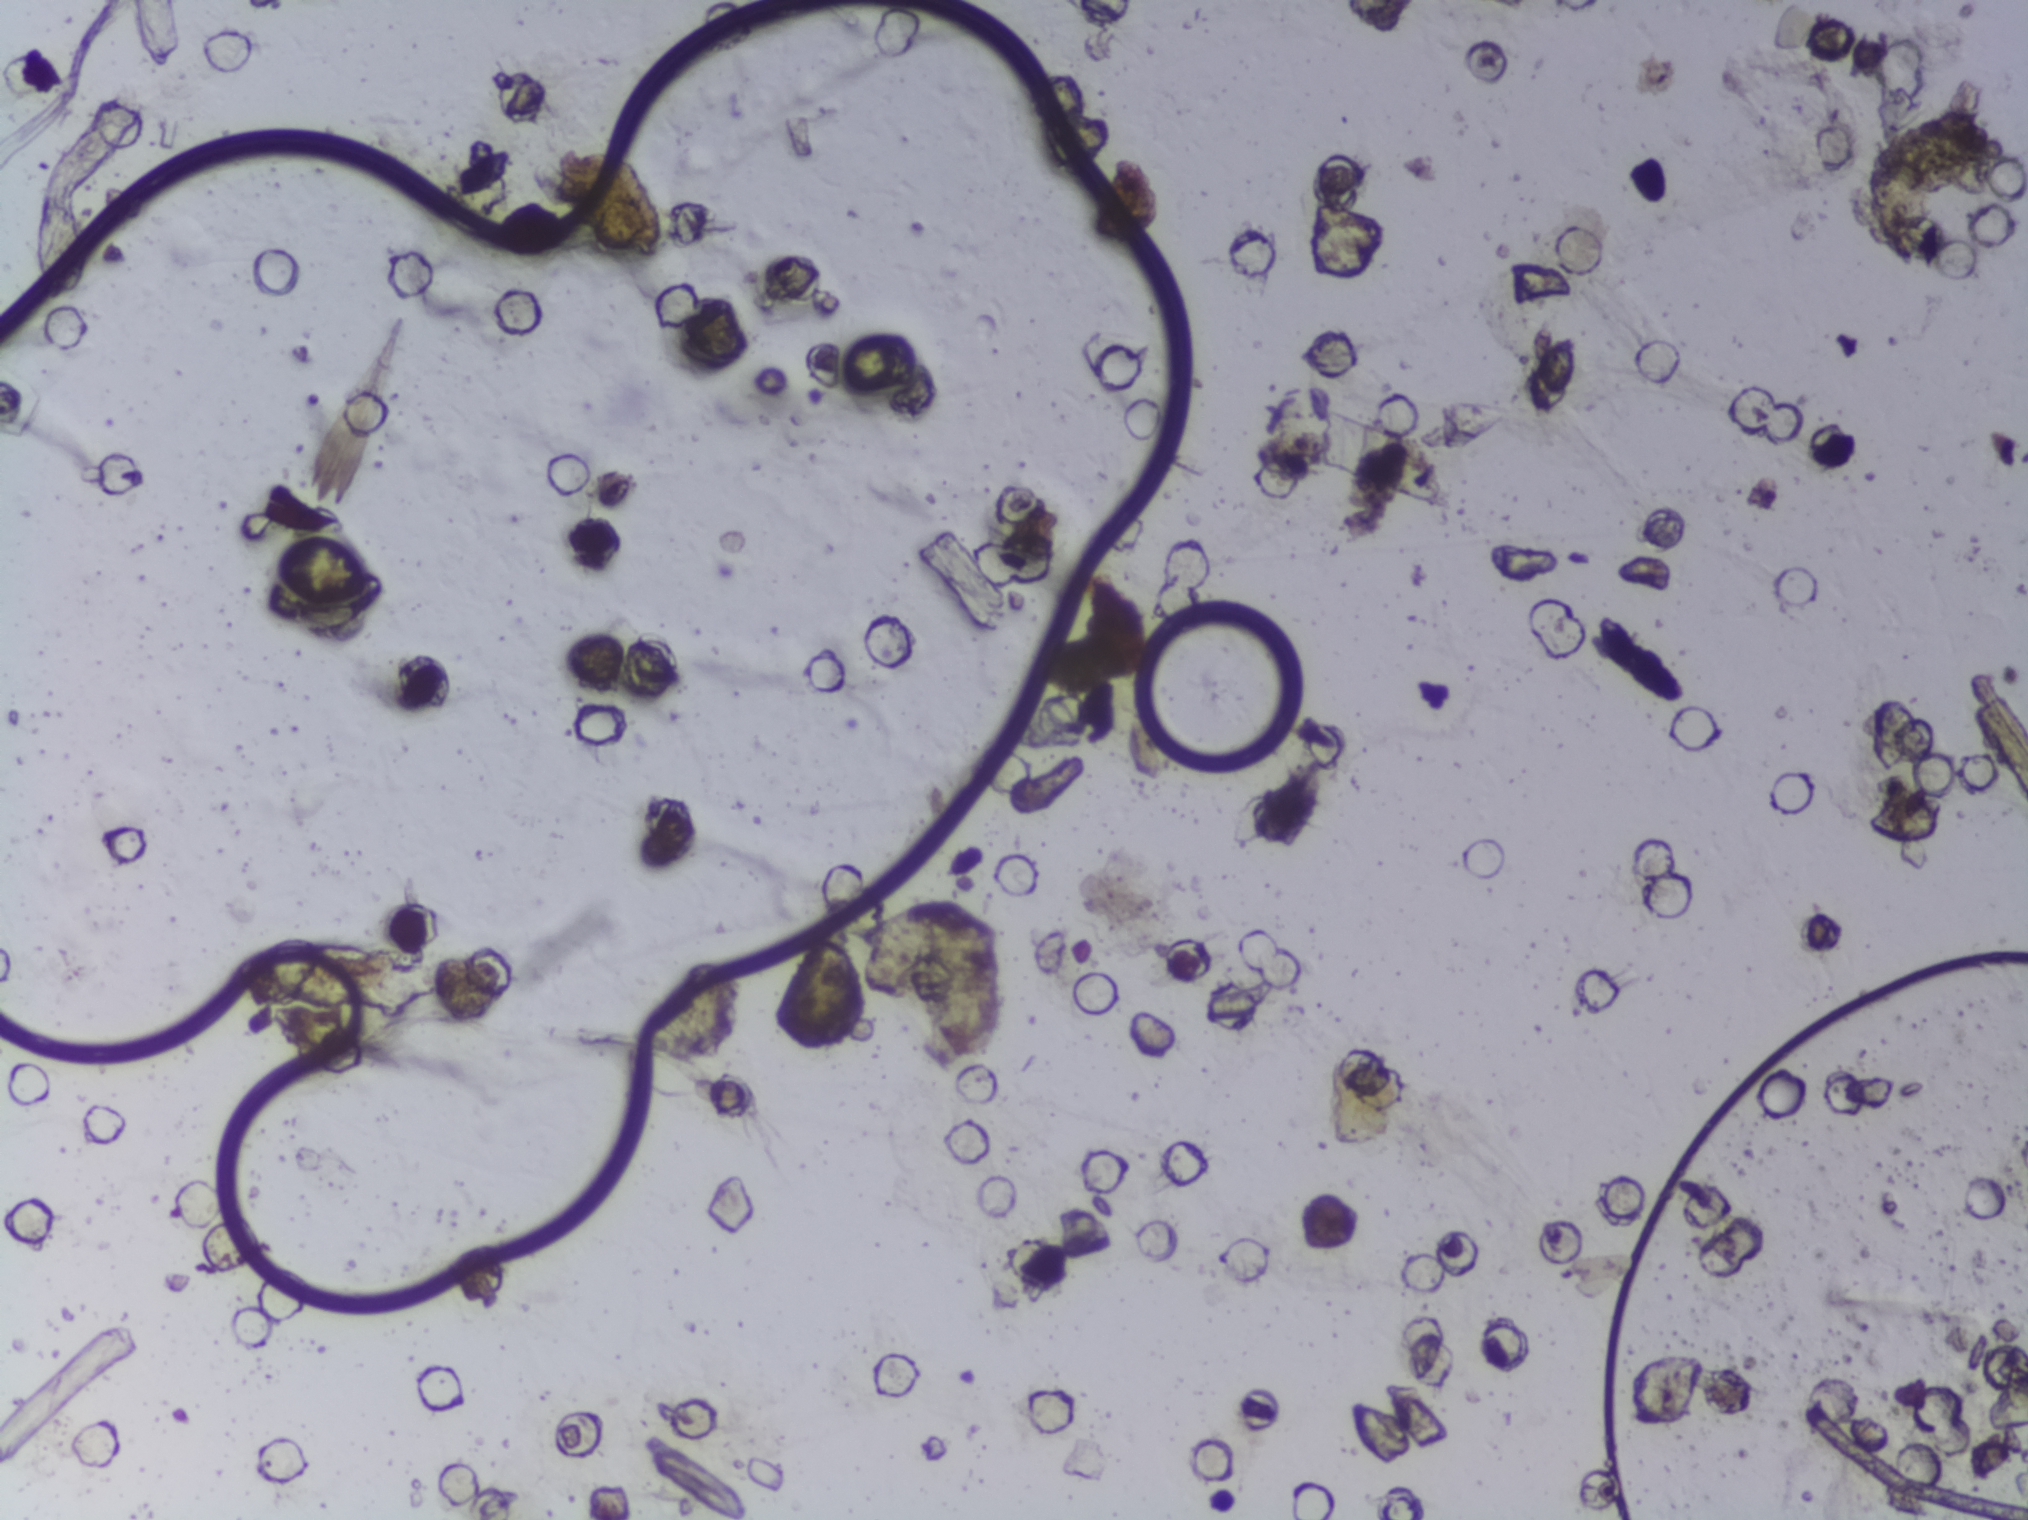
Photograph from an automated digital microscope: urine filter membrane, 4× objective.
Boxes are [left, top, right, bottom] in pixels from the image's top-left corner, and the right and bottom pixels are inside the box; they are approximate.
{"schistosoma_egg_areas_xyxy_px": [[841, 892, 1004, 1058]]}
About 0.5% of the image's pixels are marked (the marked pixels themselves, not the box around them). A single outlined area may contain several eggs.